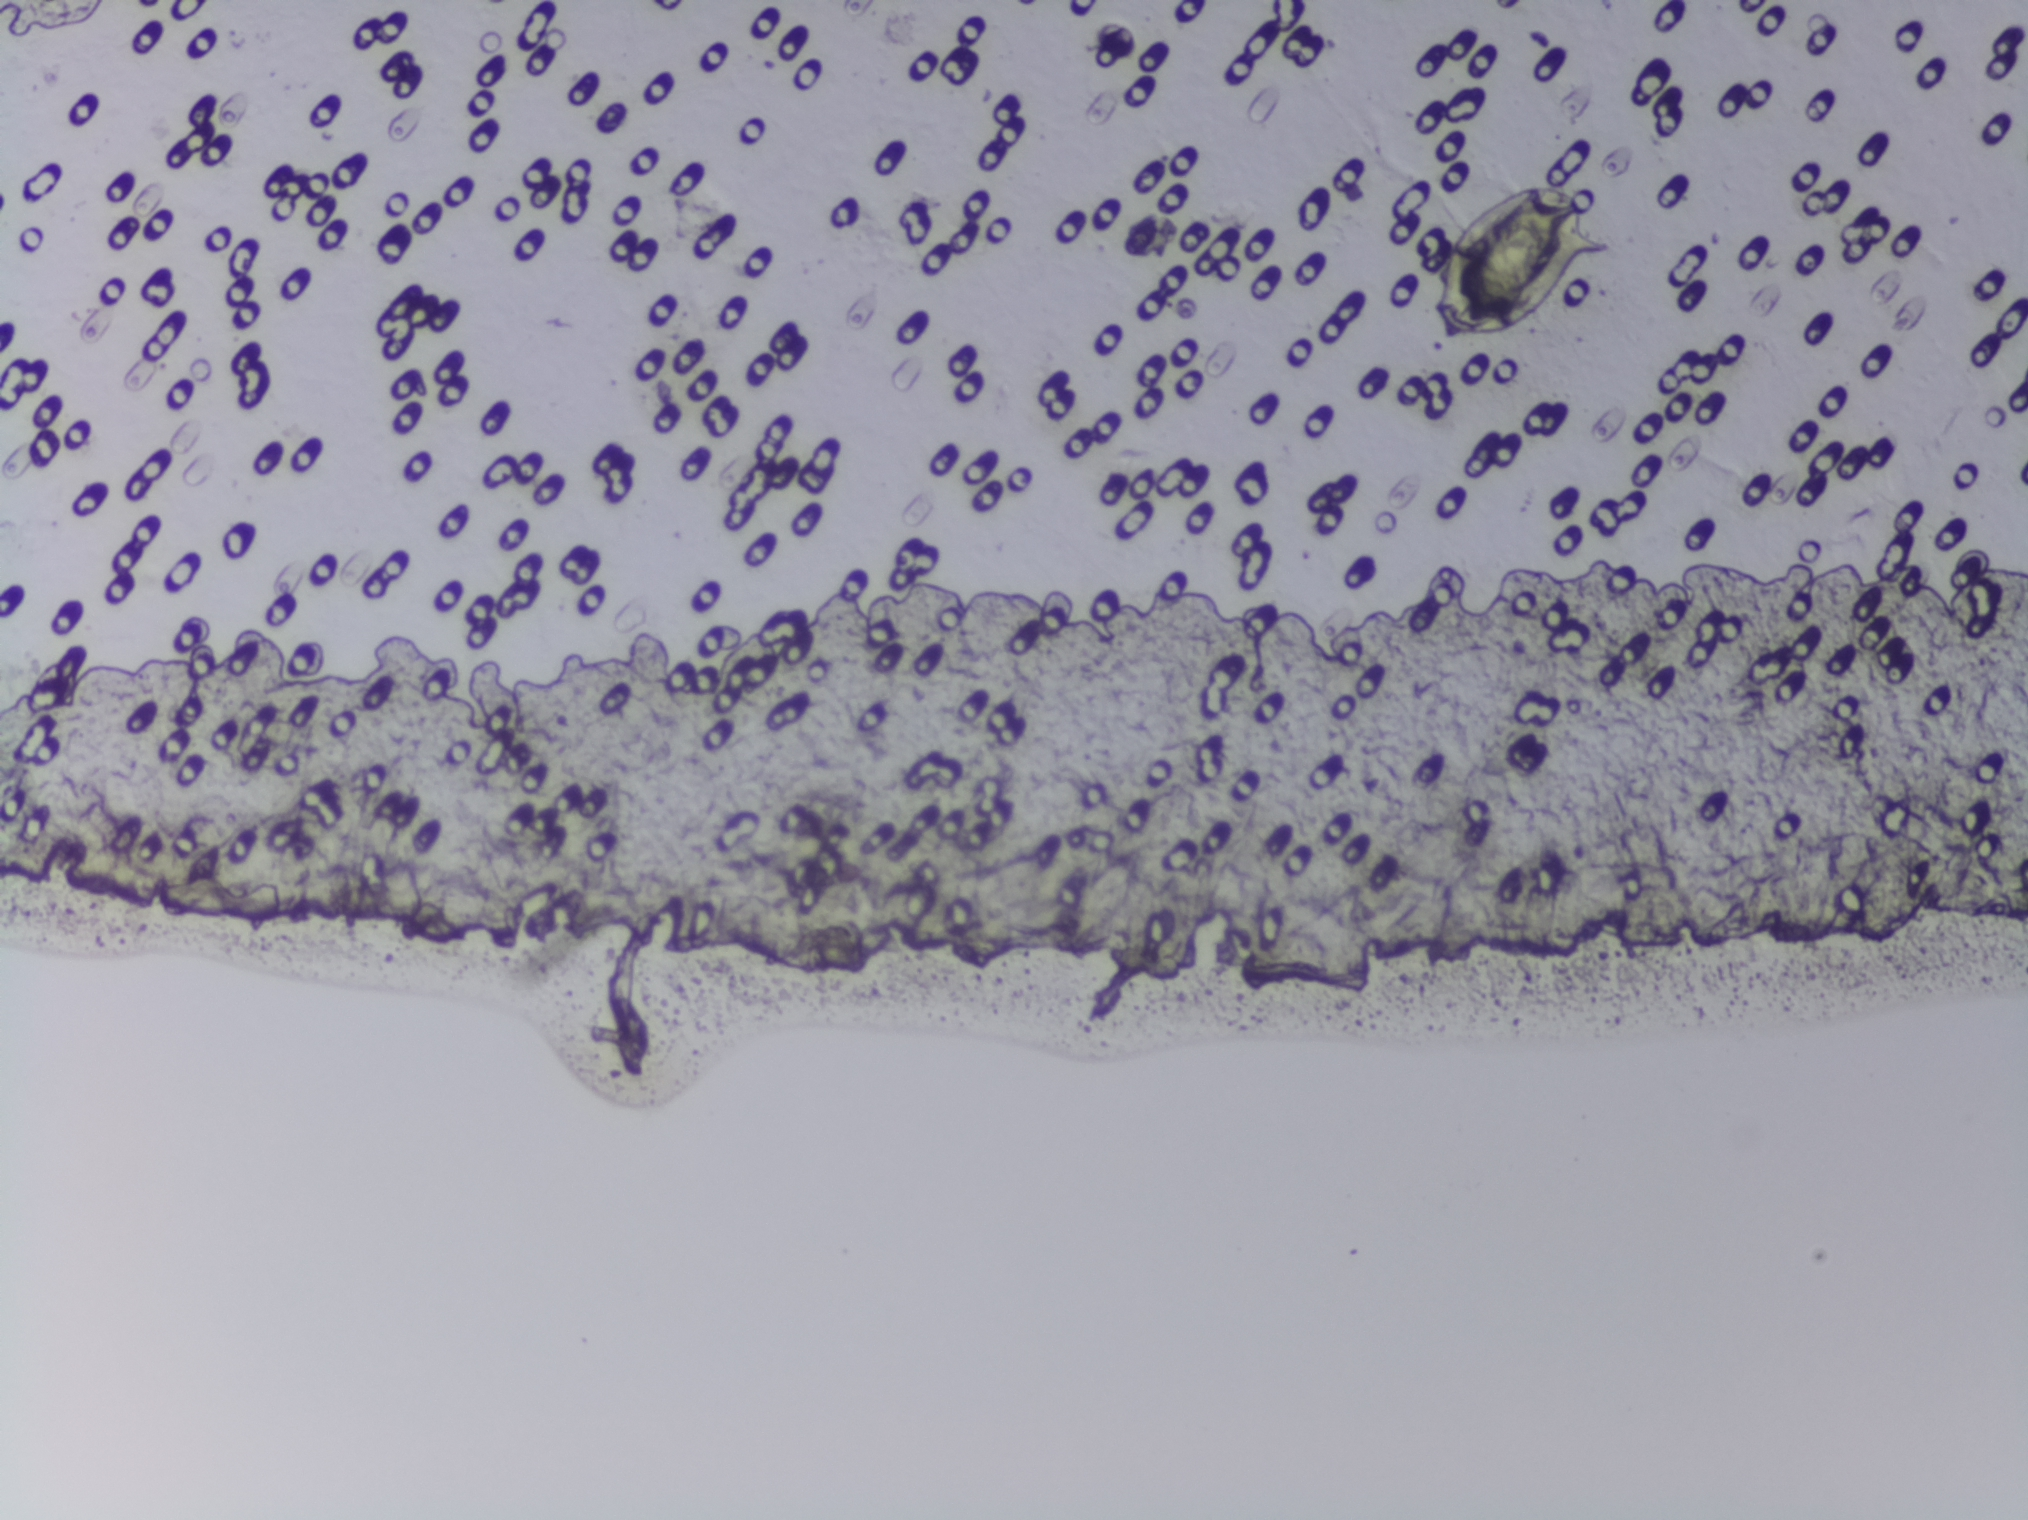
One field of view of a urine filter membrane, 4× objective, 2028 × 1520 pixels. The image covers about 1.5 × 1.1 mm of the membrane.
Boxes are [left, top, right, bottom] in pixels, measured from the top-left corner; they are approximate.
Schistosoma eggs are outlined in the expert annotation at [1429, 171, 1617, 352]. An outlined area can hold more than one egg.